Microscope photograph (4× objective) of a membrane that a urine sample was filtered through.
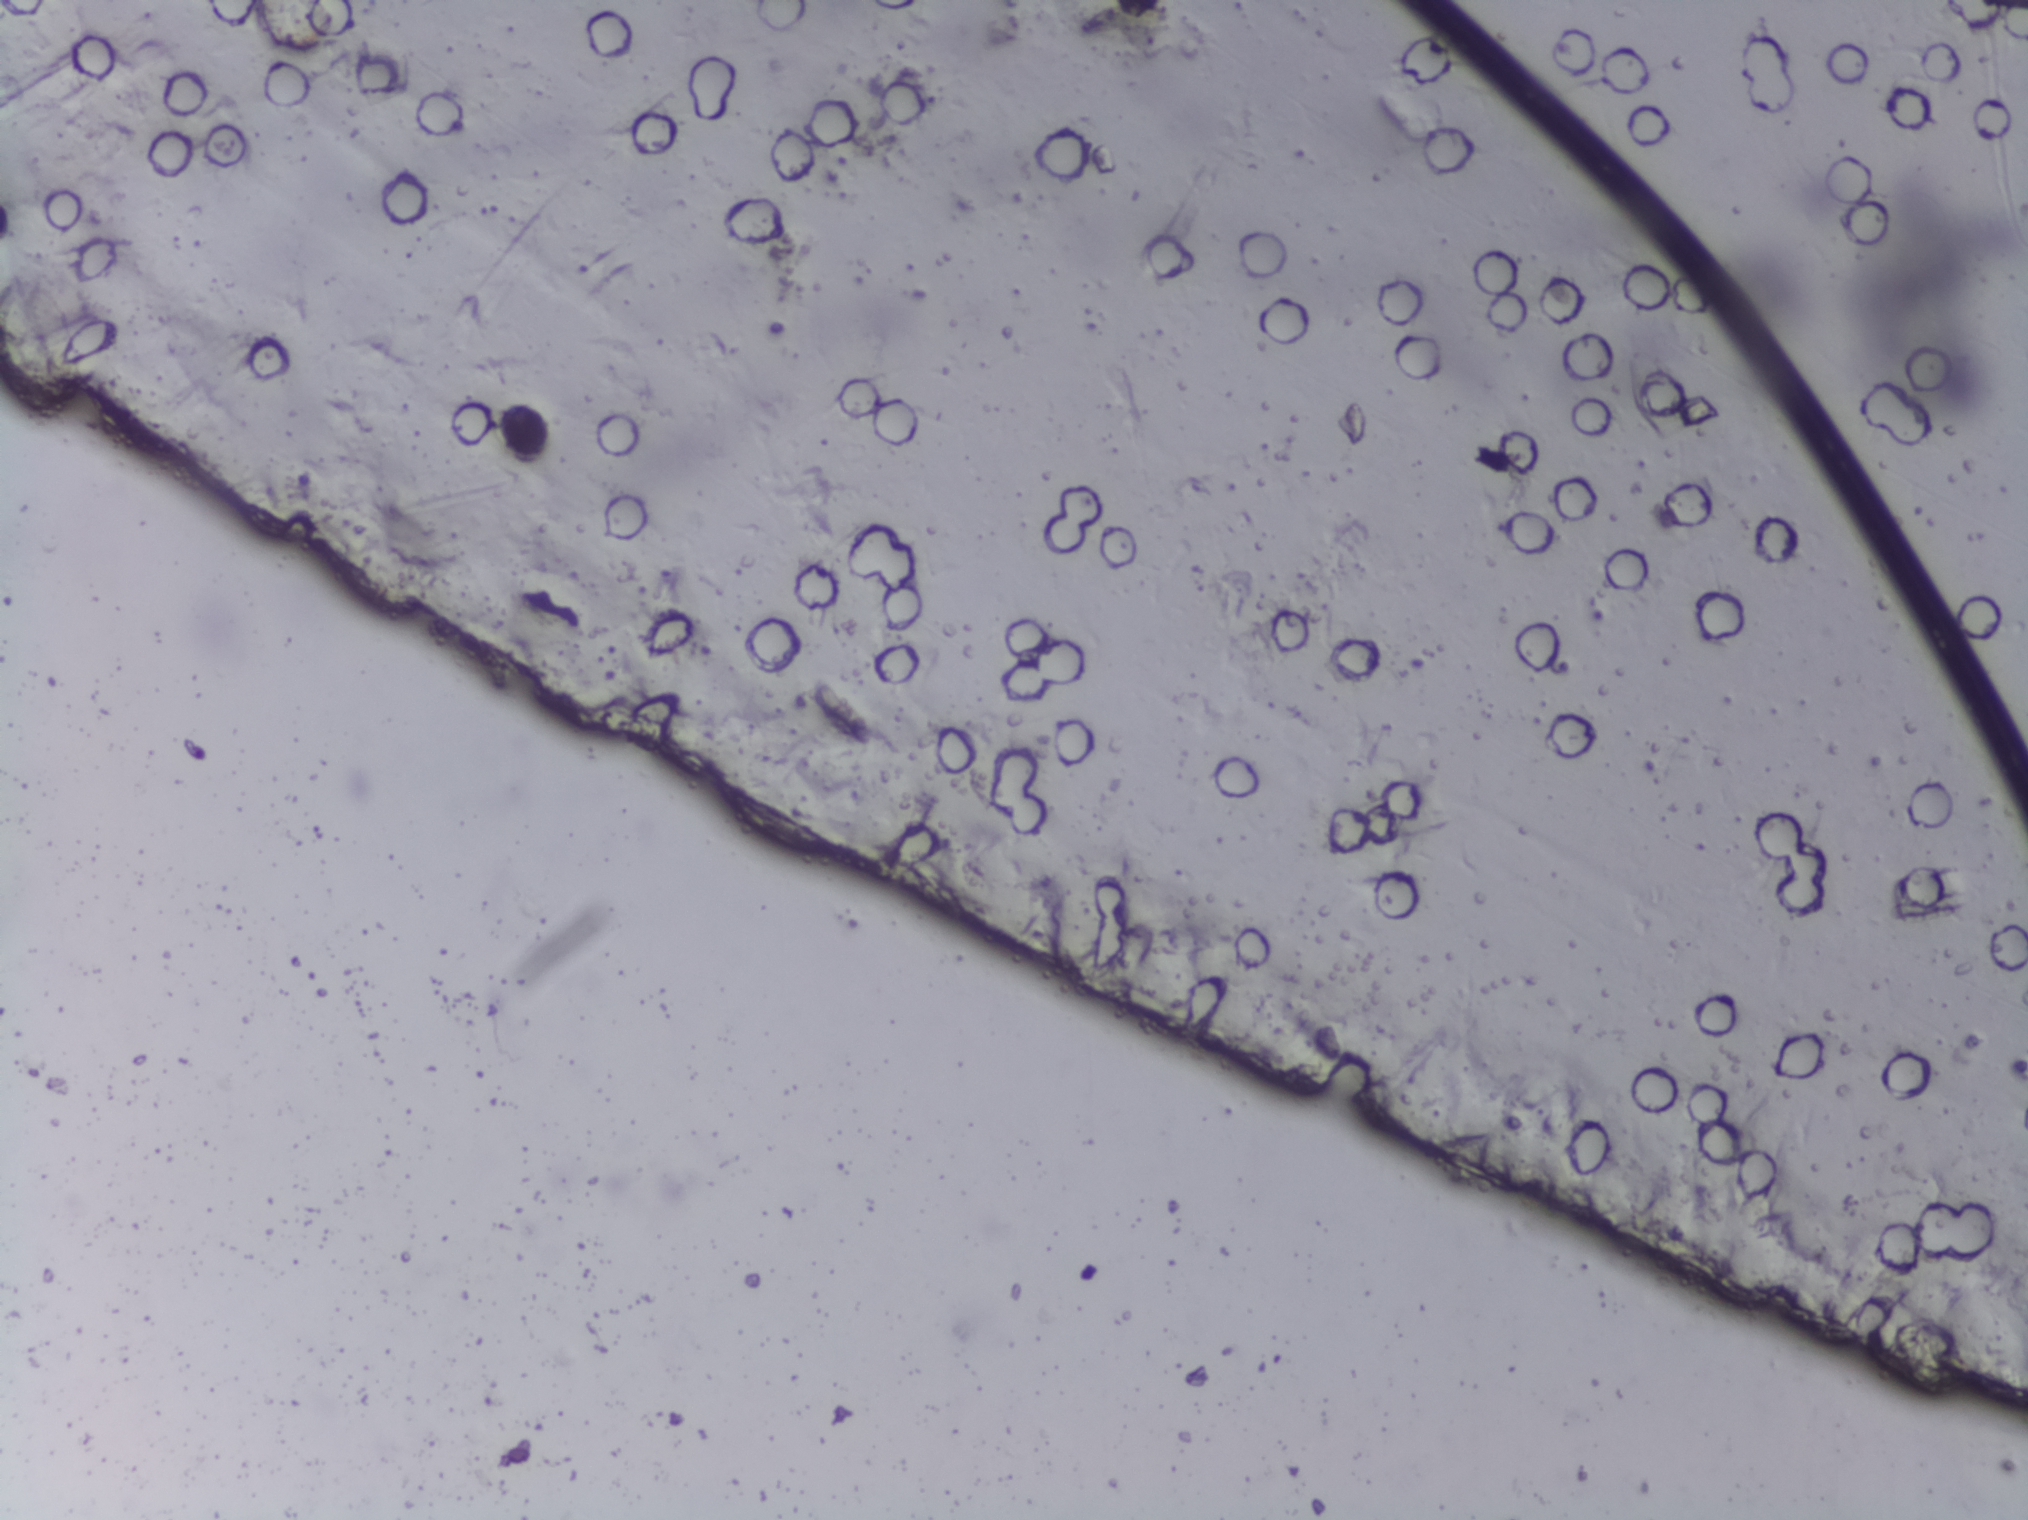
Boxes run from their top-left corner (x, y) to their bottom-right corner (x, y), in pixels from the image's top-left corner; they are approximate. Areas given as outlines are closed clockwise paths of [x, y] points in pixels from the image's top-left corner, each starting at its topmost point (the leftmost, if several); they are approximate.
Schistosoma eggs: none outlined.